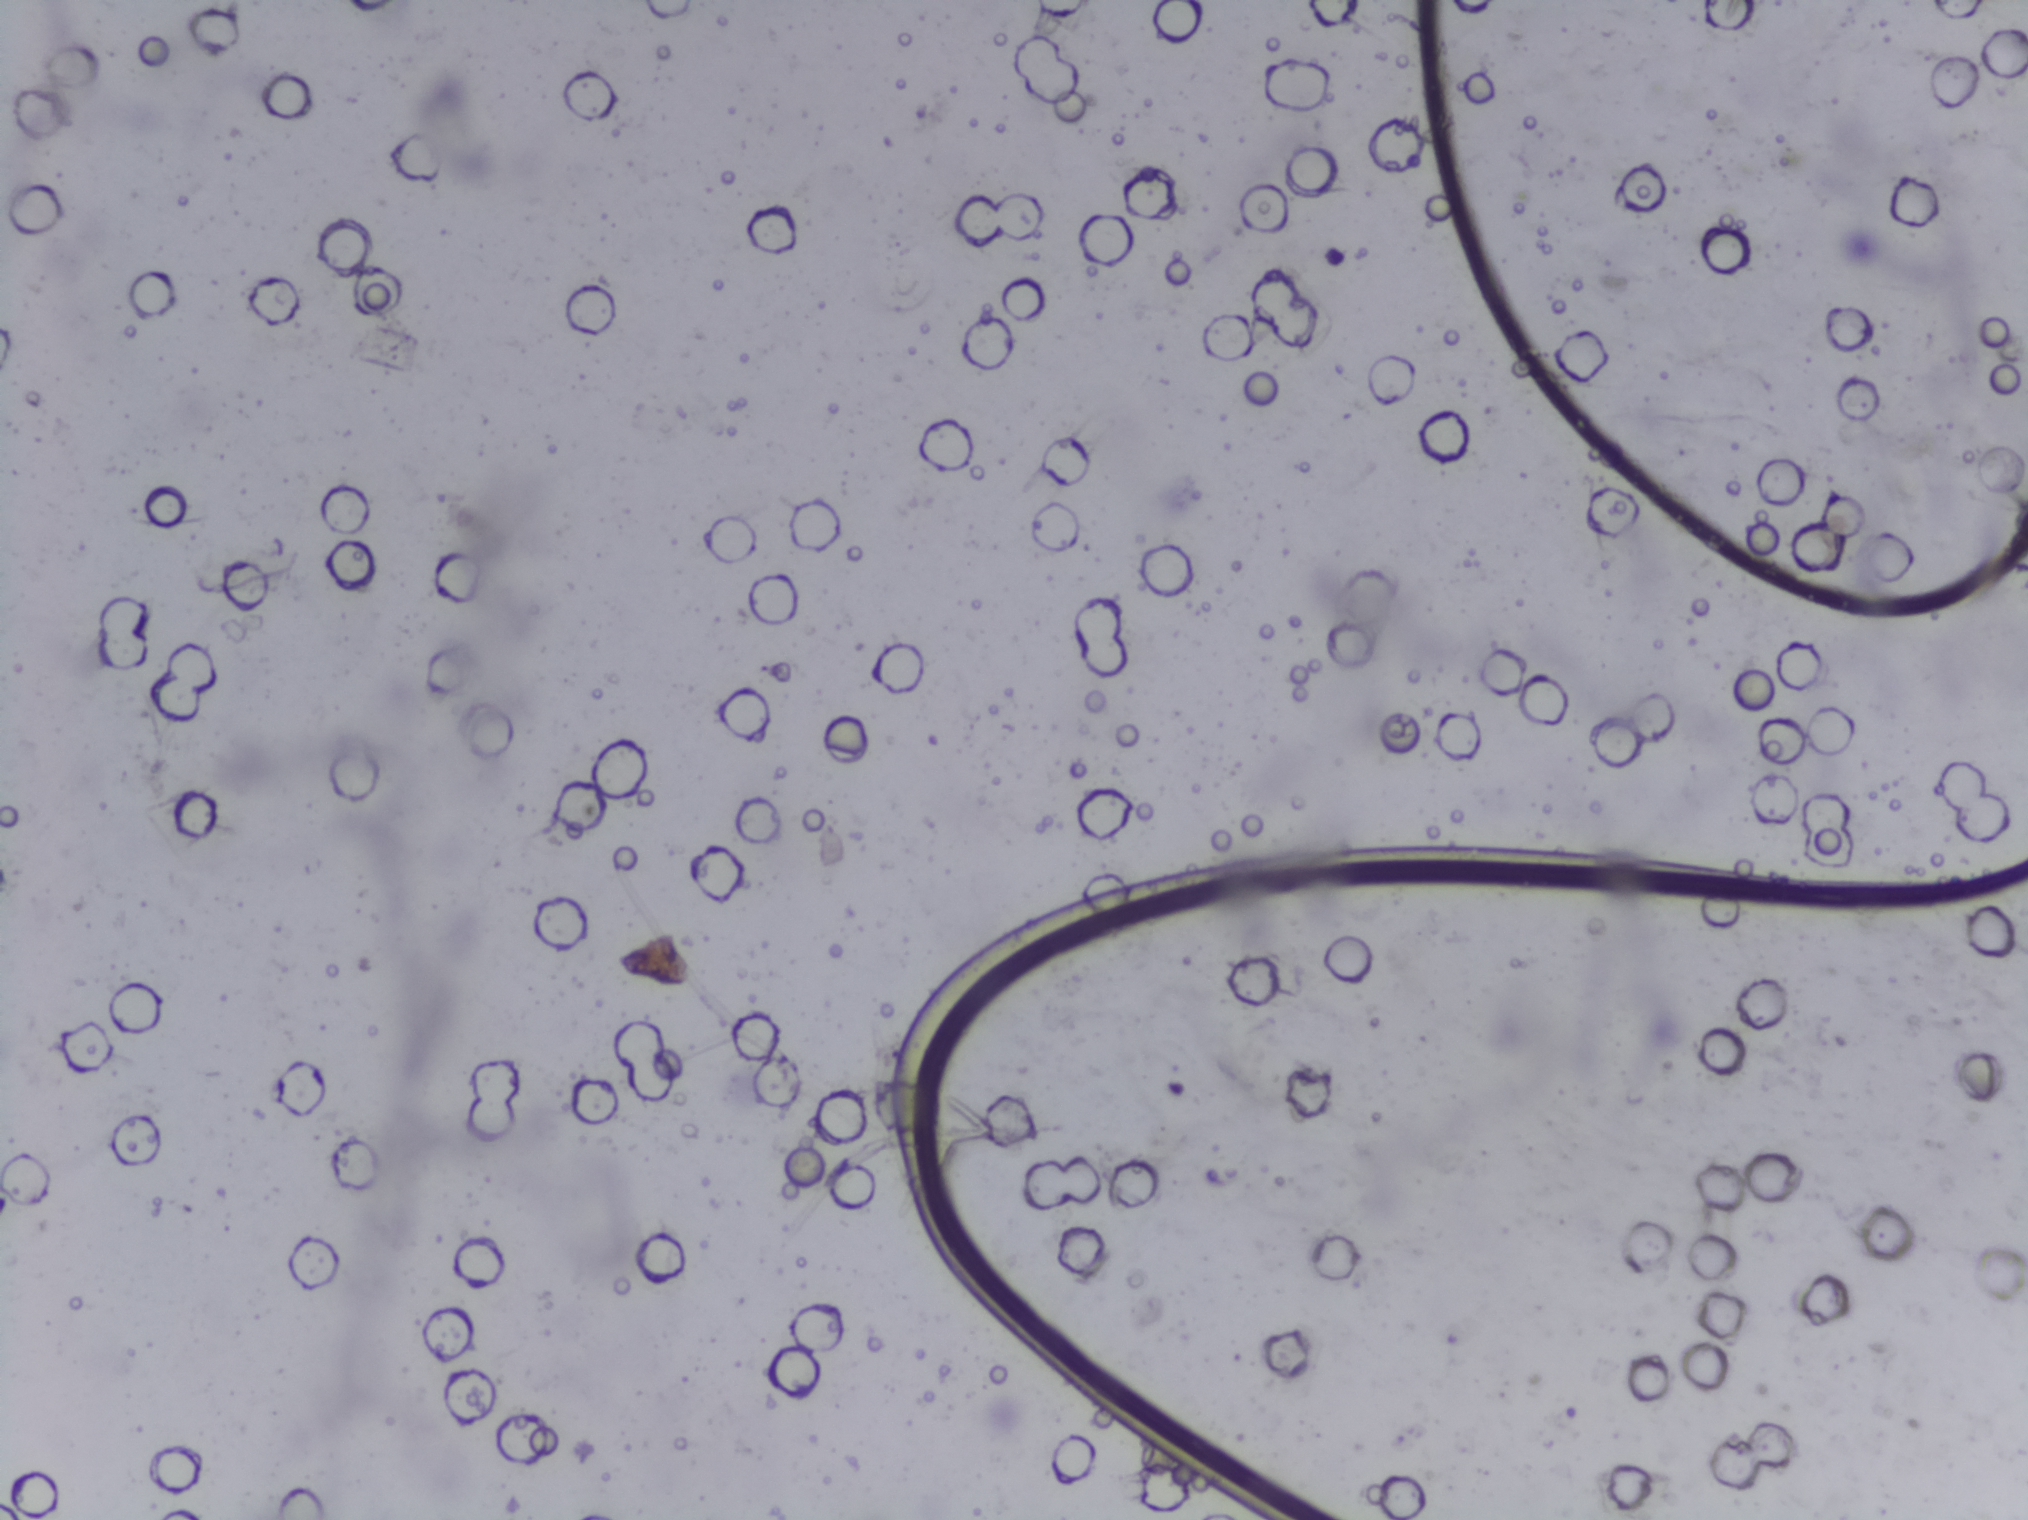
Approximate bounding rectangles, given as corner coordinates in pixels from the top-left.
Schistosoma eggs: none outlined.
Photomicrograph of a urine filtration membrane, 4× objective. The field of view is about 1.5 mm × 1.1 mm.